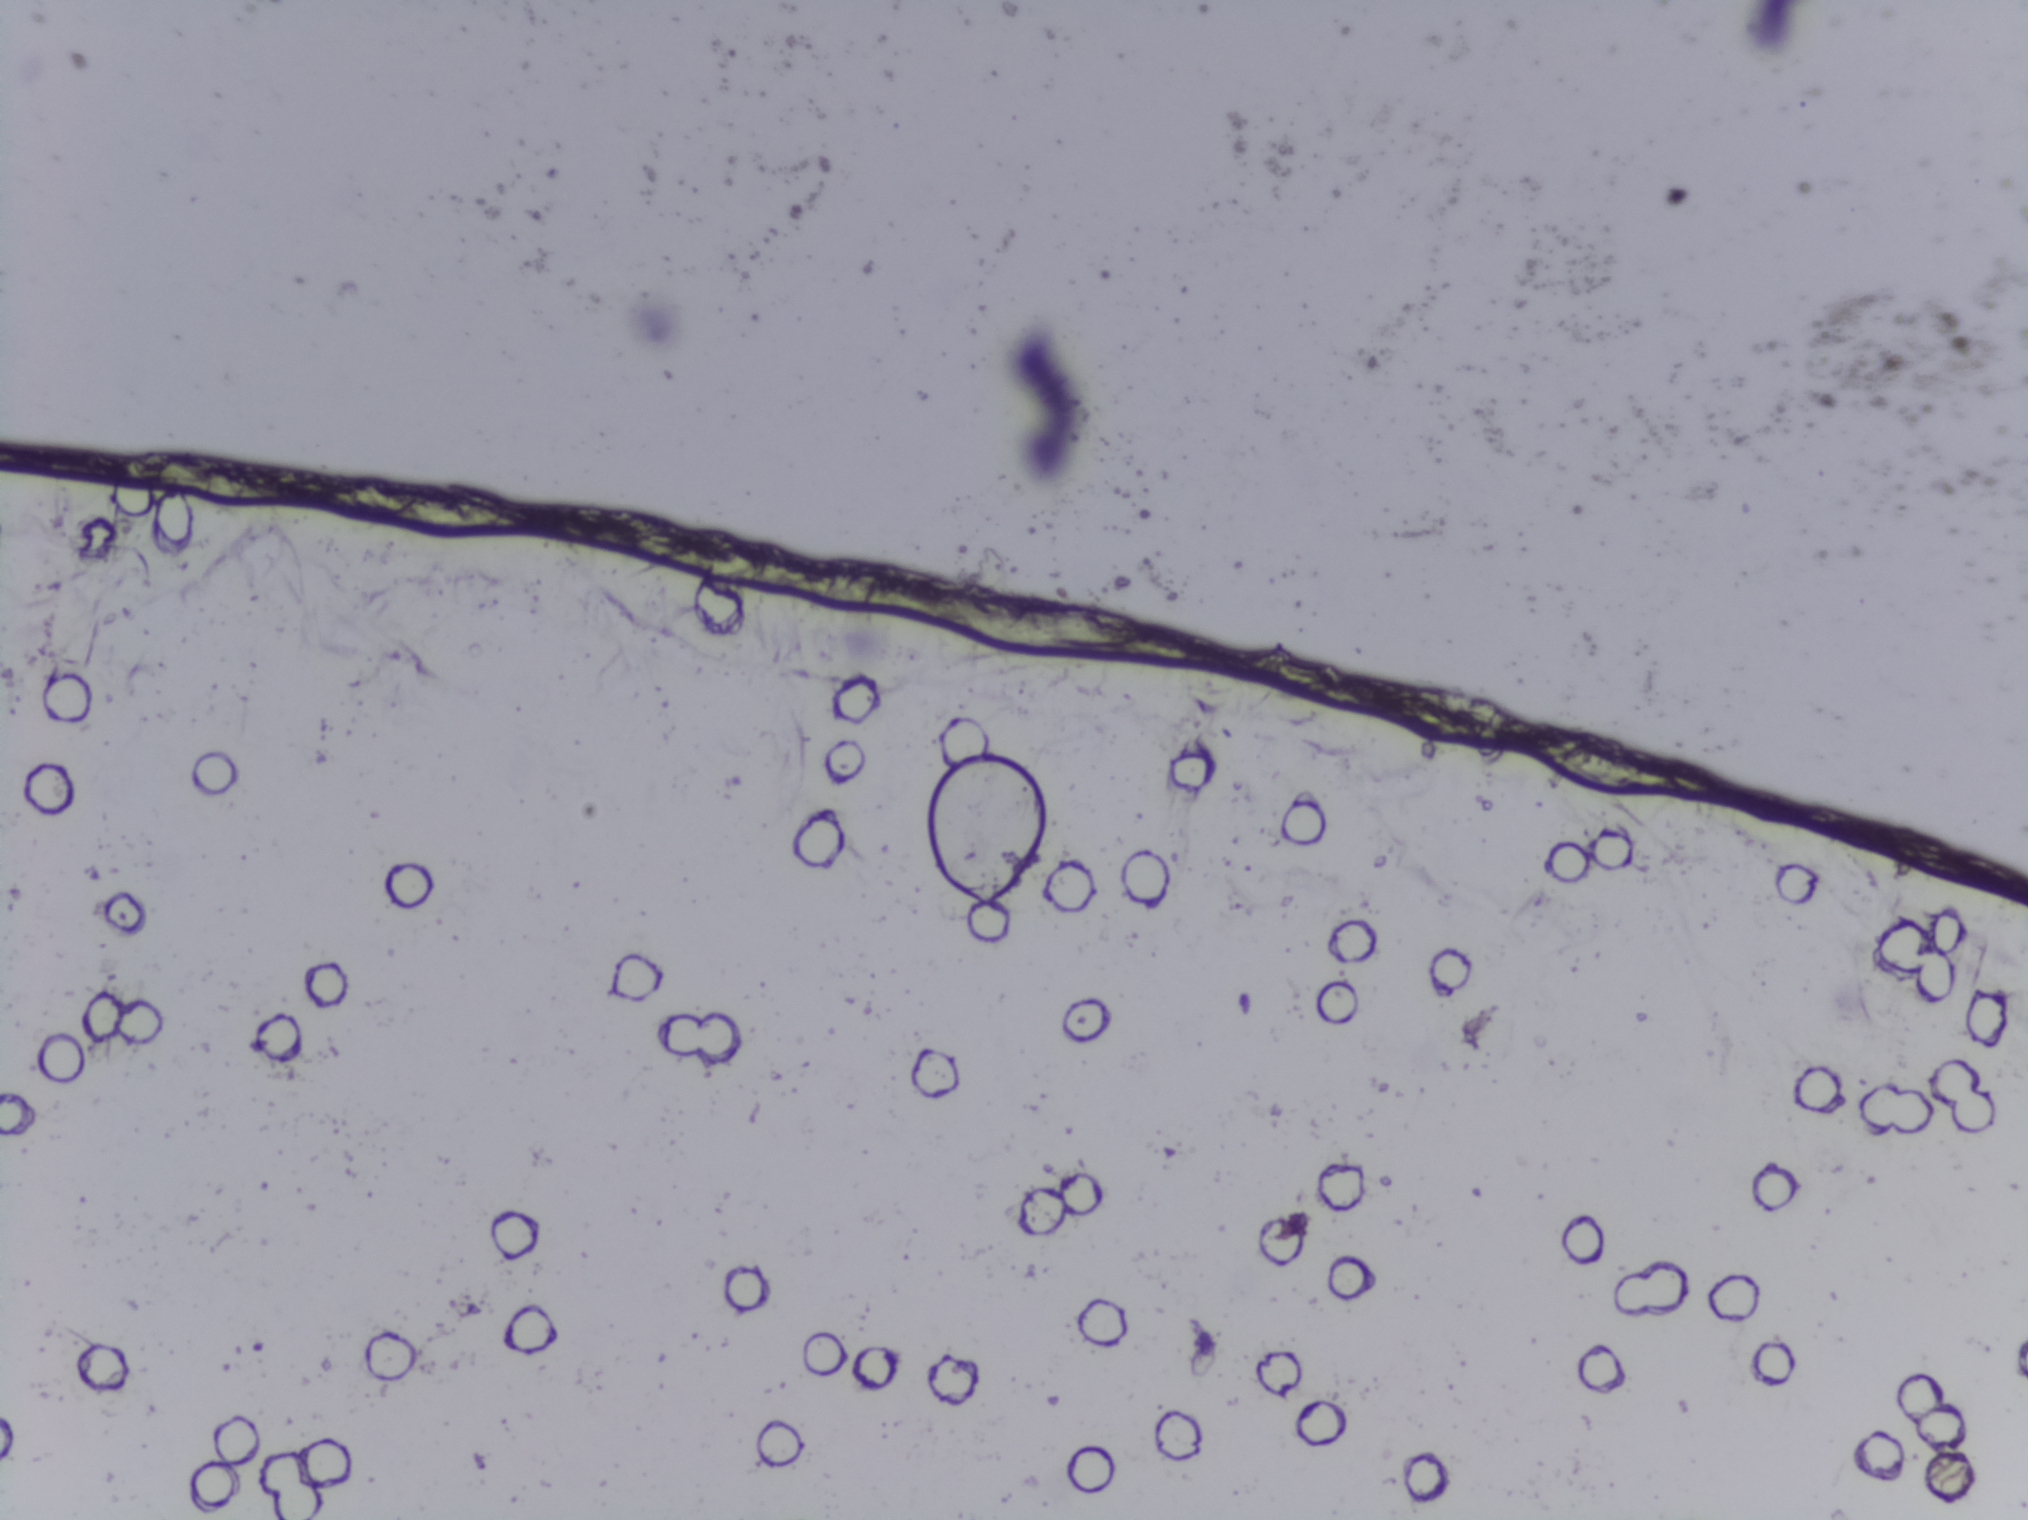
Urine filtration membrane under a 4× objective, photographed by an automated digital microscope.
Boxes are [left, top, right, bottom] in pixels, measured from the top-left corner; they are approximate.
The expert annotation outlines no Schistosoma egg in this image.